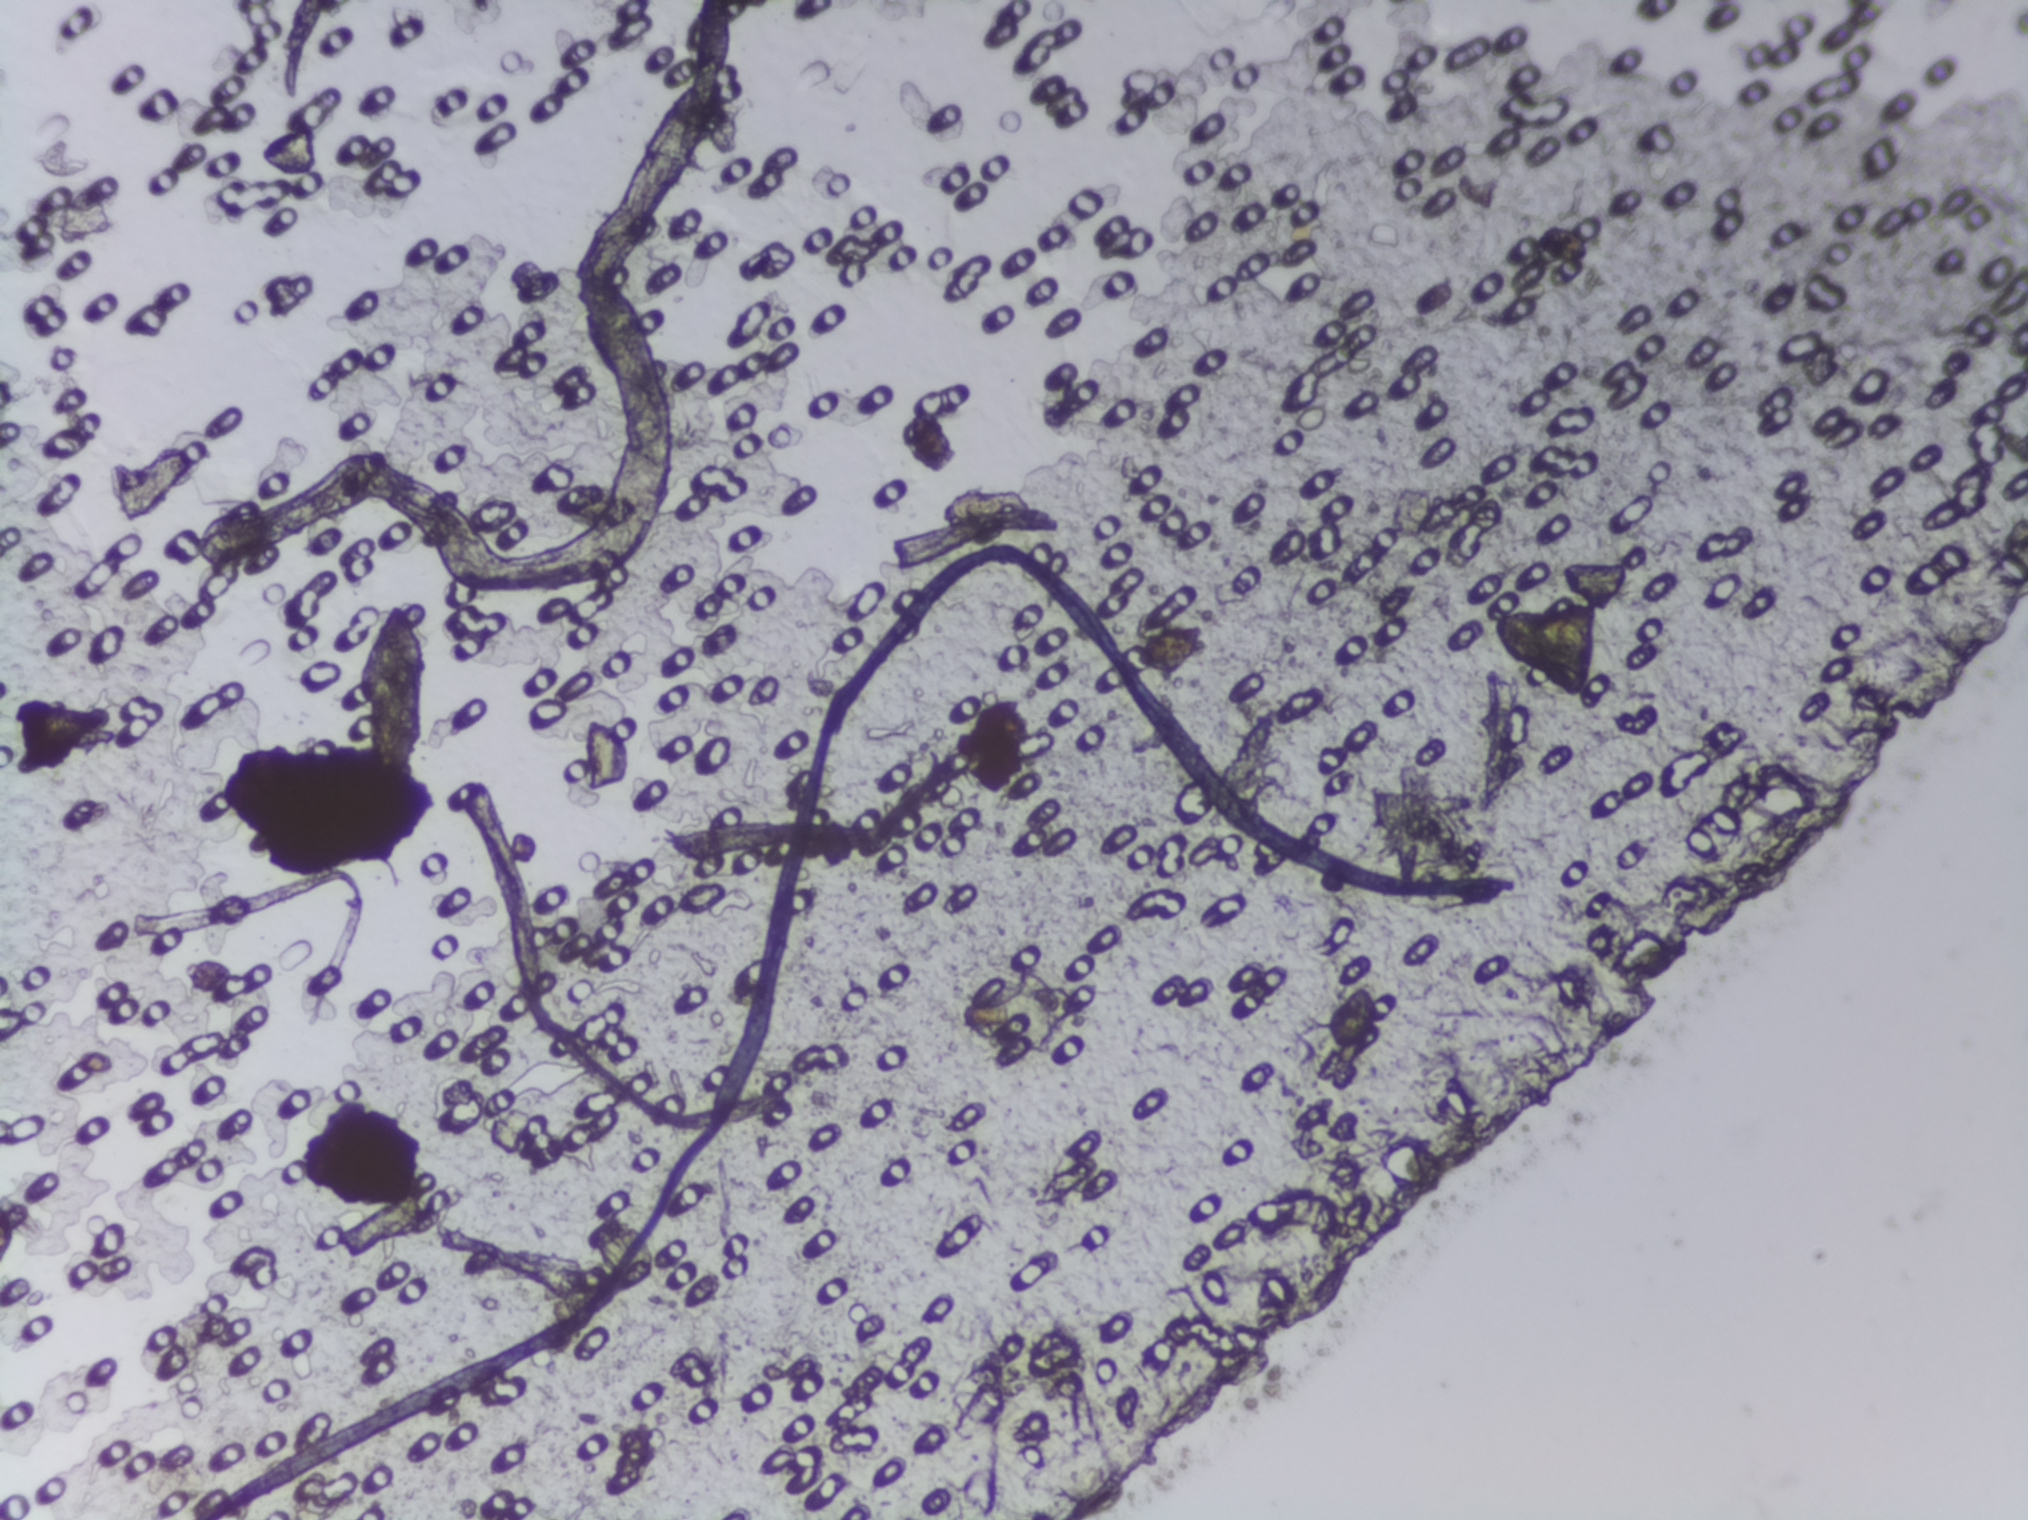
Photomicrograph of a urine filtration membrane, 4× objective.
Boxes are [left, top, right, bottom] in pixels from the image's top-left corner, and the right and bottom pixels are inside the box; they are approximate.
{"schistosoma_egg_areas_xyxy_px": [[1362, 775, 1470, 872]]}
The marked pixels themselves, not the box around them, cover about 0.2% of the image. A single outlined area may contain several eggs.